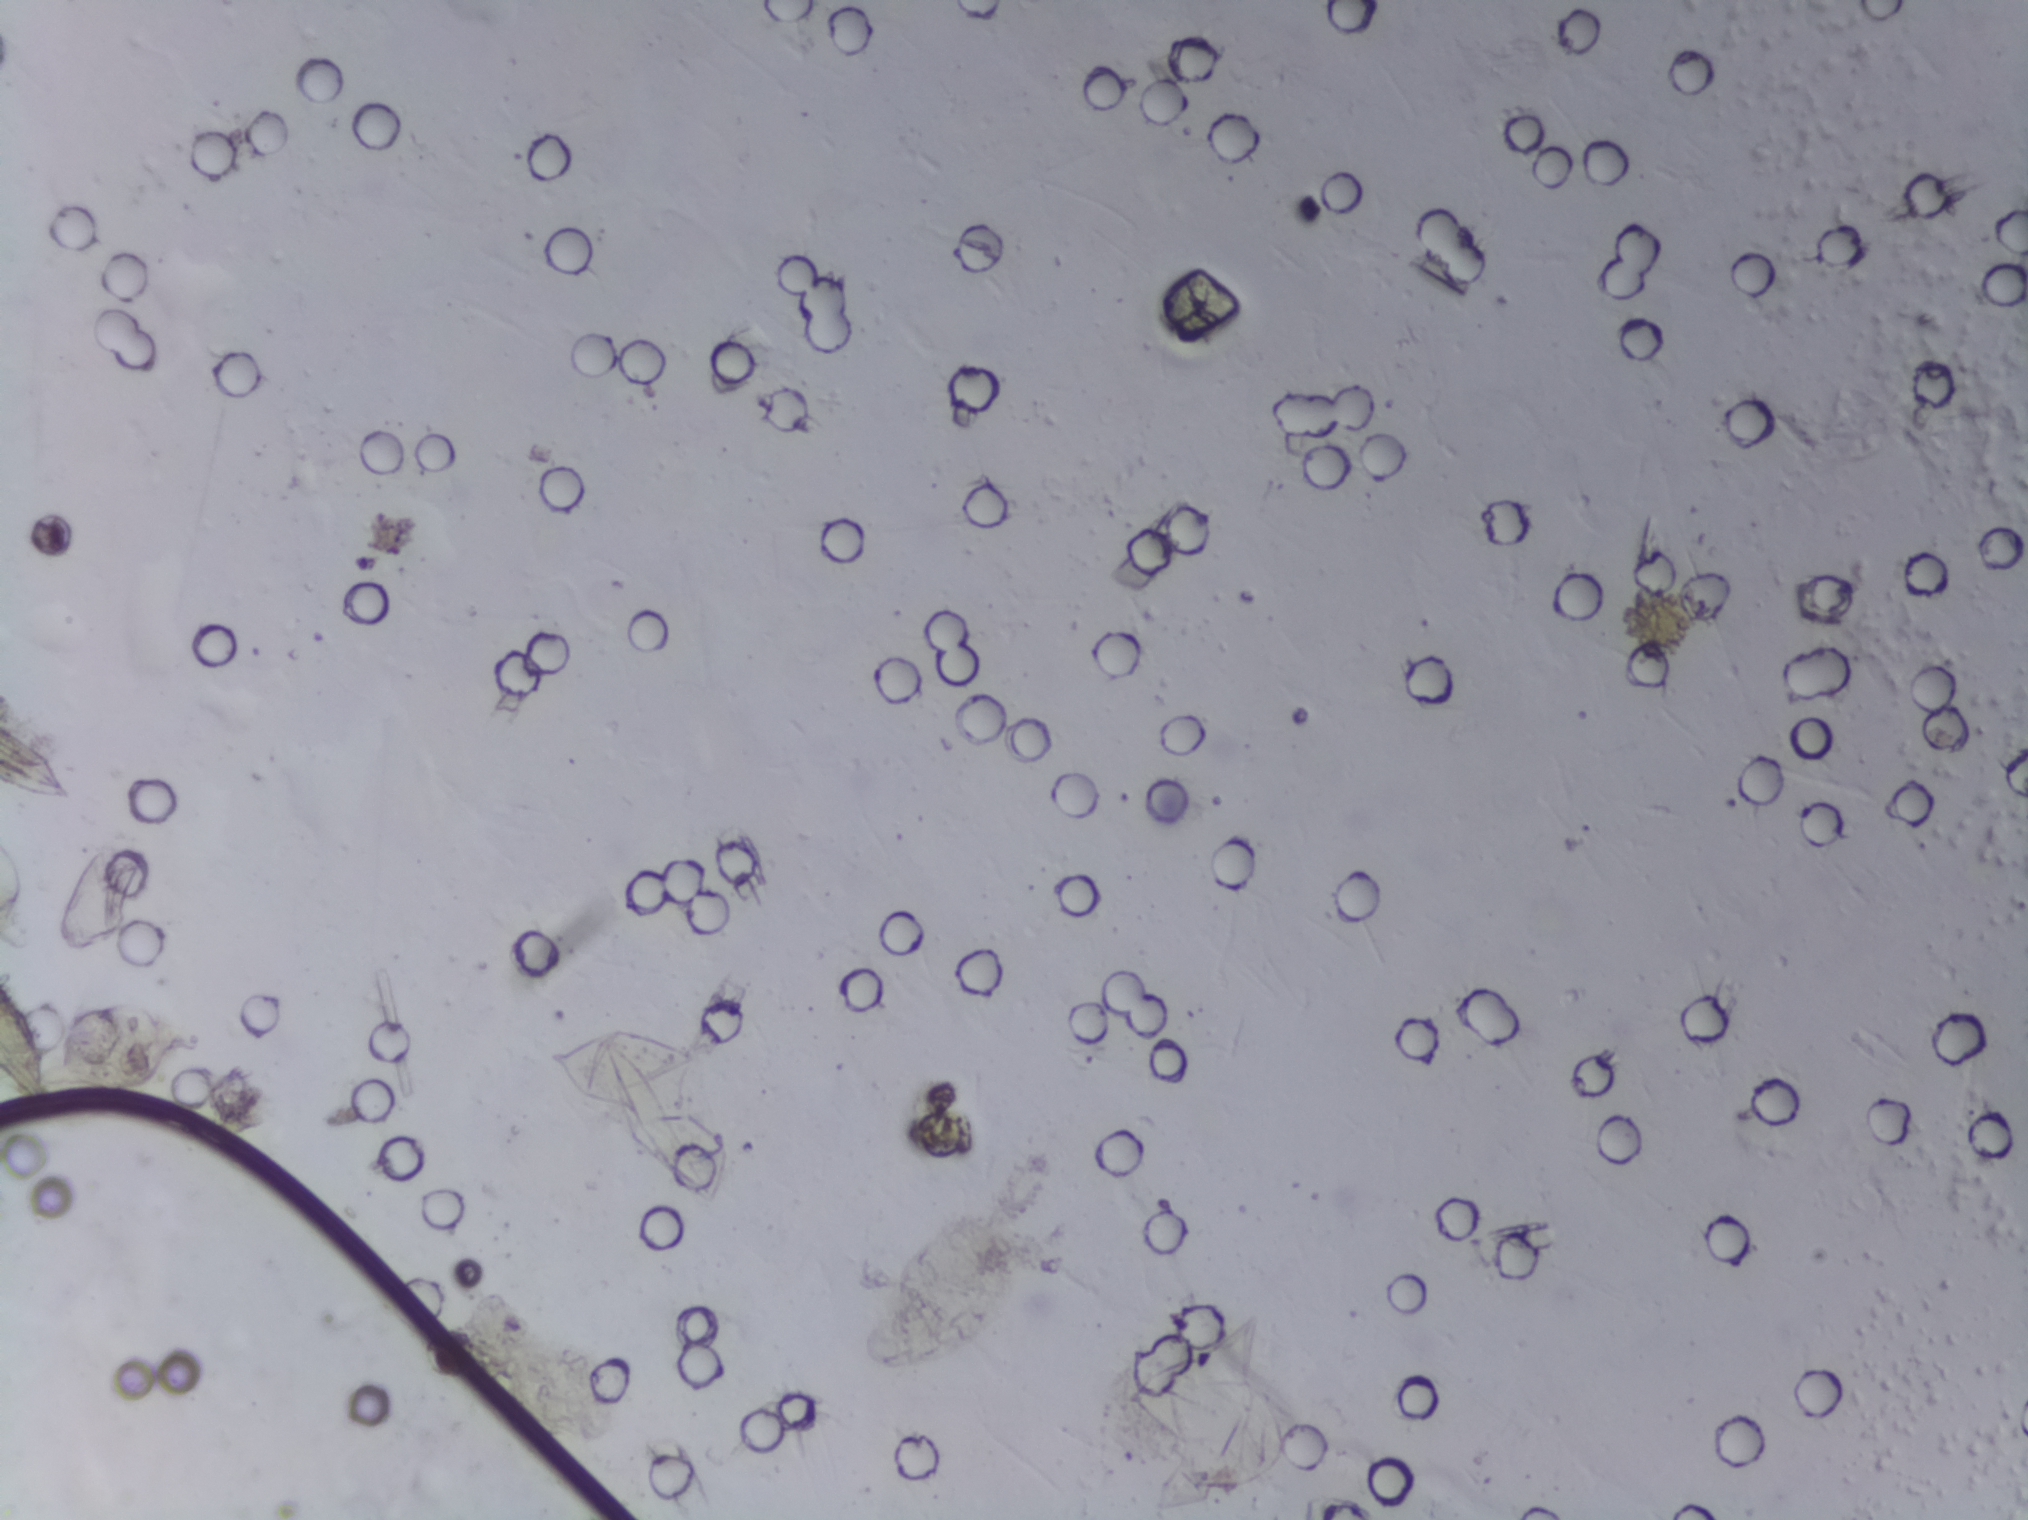
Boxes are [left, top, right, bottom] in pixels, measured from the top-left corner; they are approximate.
Outlined Schistosoma egg areas, left to right:
1. [0, 979, 47, 1094] (reaching the left edge of the frame)
2. [55, 1005, 211, 1090]
3. [550, 1031, 706, 1116]
4. [1121, 1354, 1285, 1473]
An outlined area can hold more than one egg.
Photomicrograph of a urine filtration membrane, 4× objective.